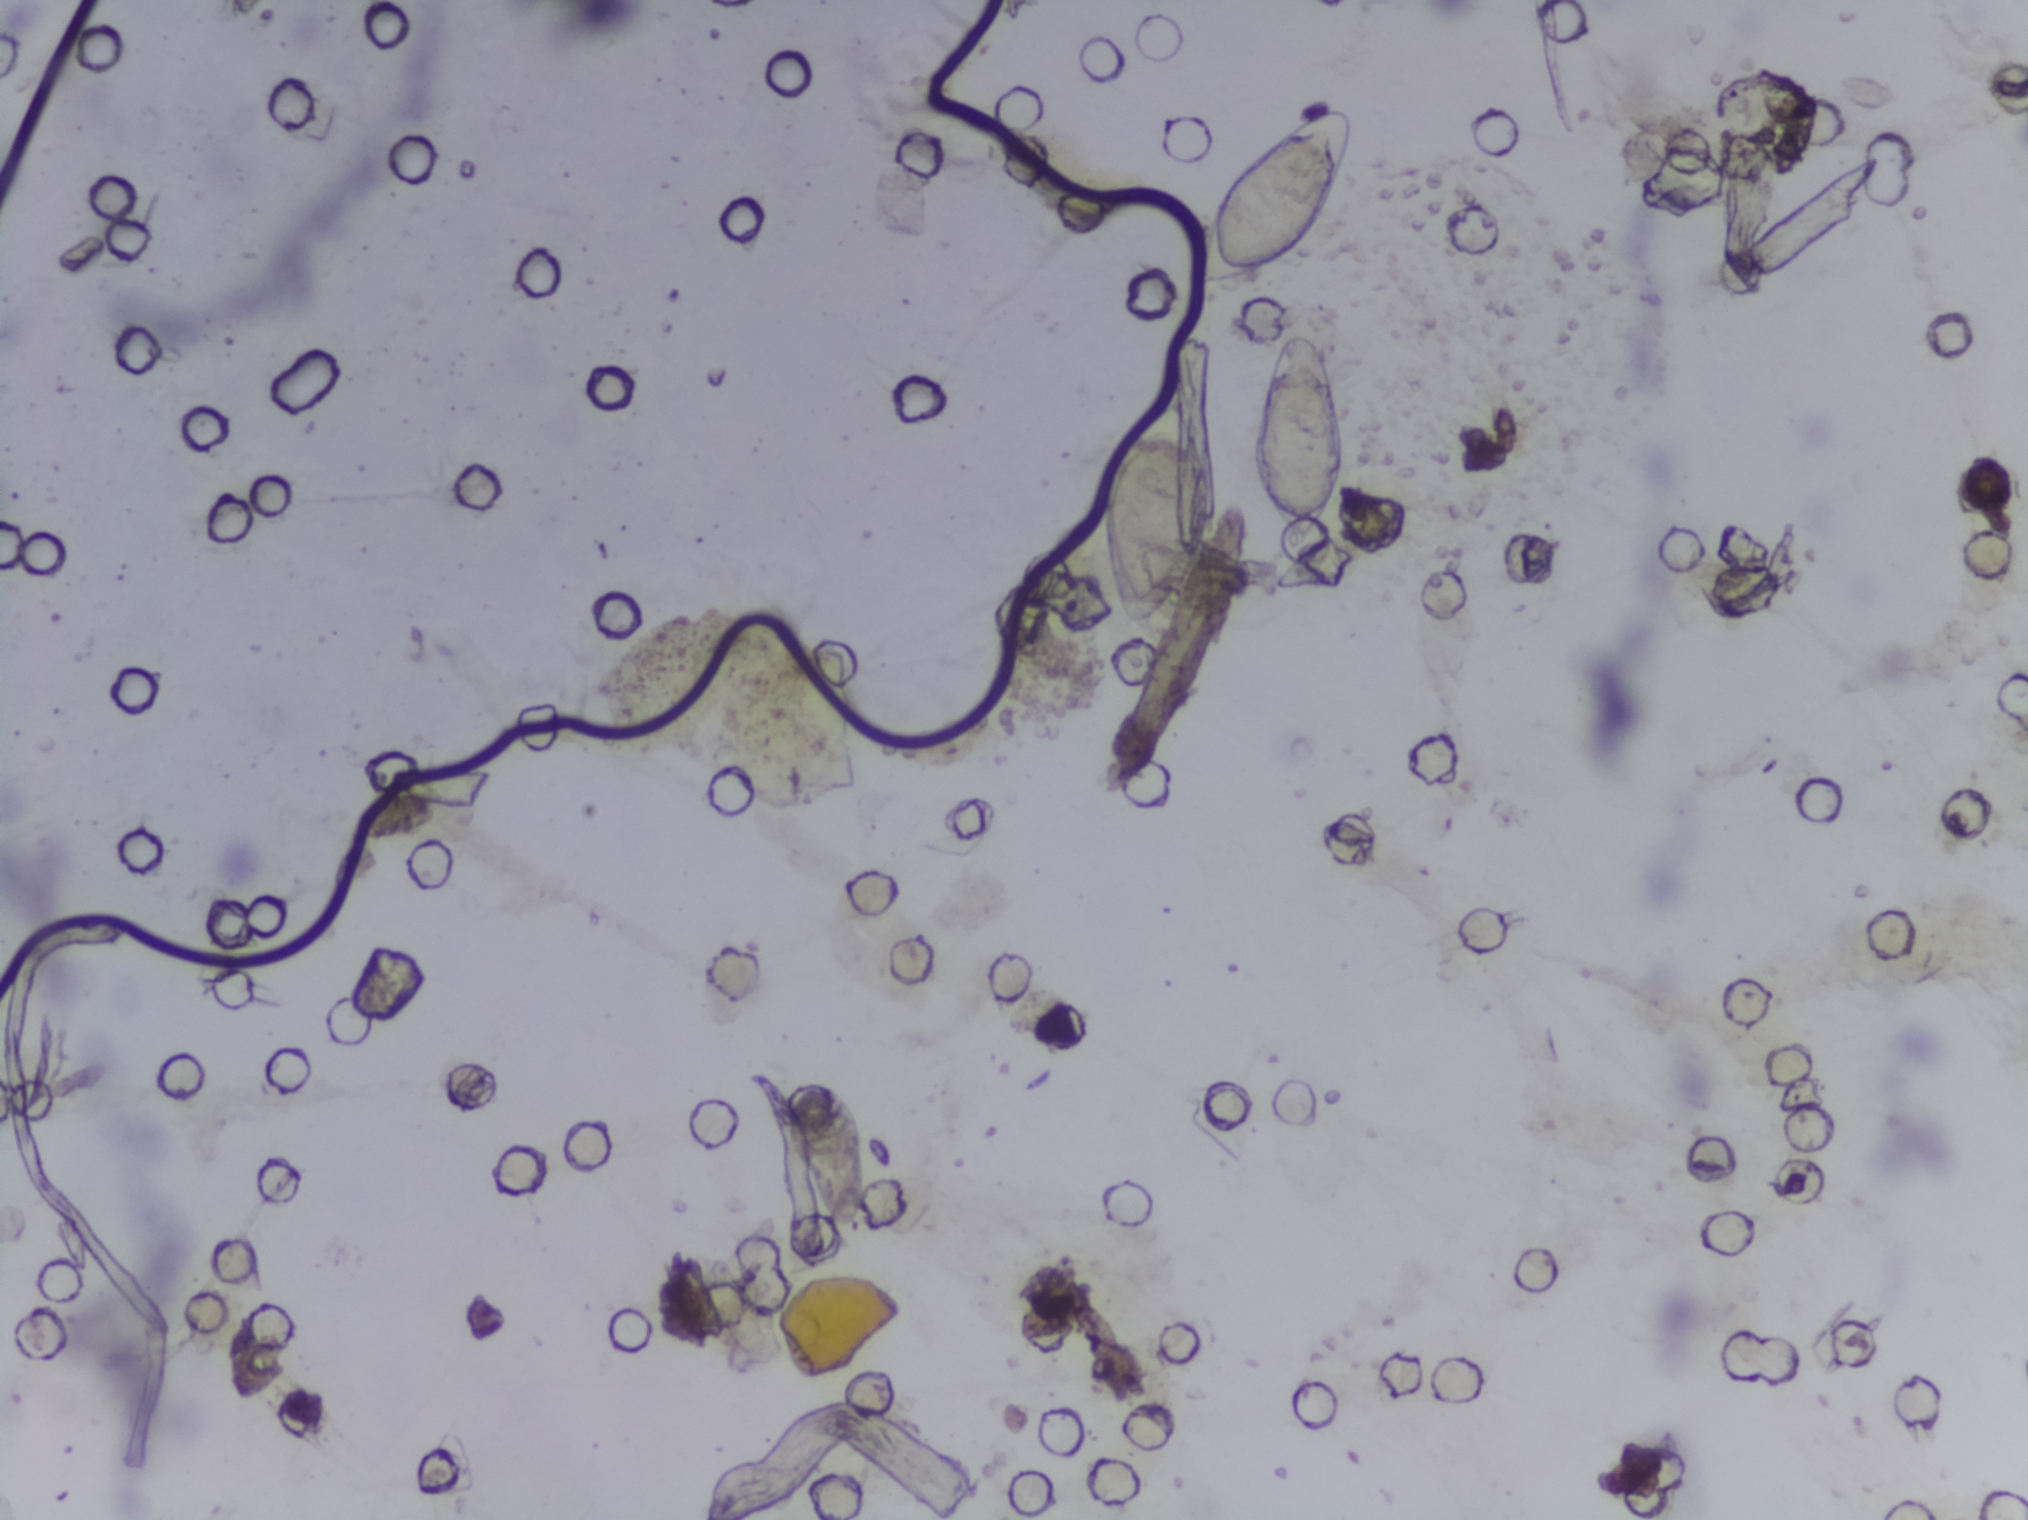
Microscope photograph (4× objective) of a membrane that a urine sample was filtered through.
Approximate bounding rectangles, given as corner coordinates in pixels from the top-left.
Schistosoma eggs are outlined in three areas of this image, listed from left to right: (x1=1103, y1=384, x2=1212, y2=631); (x1=1192, y1=105, x2=1357, y2=296); (x1=1252, y1=325, x2=1347, y2=544). A single outlined area may contain several eggs.